Urine filter membrane photographed through a 4× microscope objective.
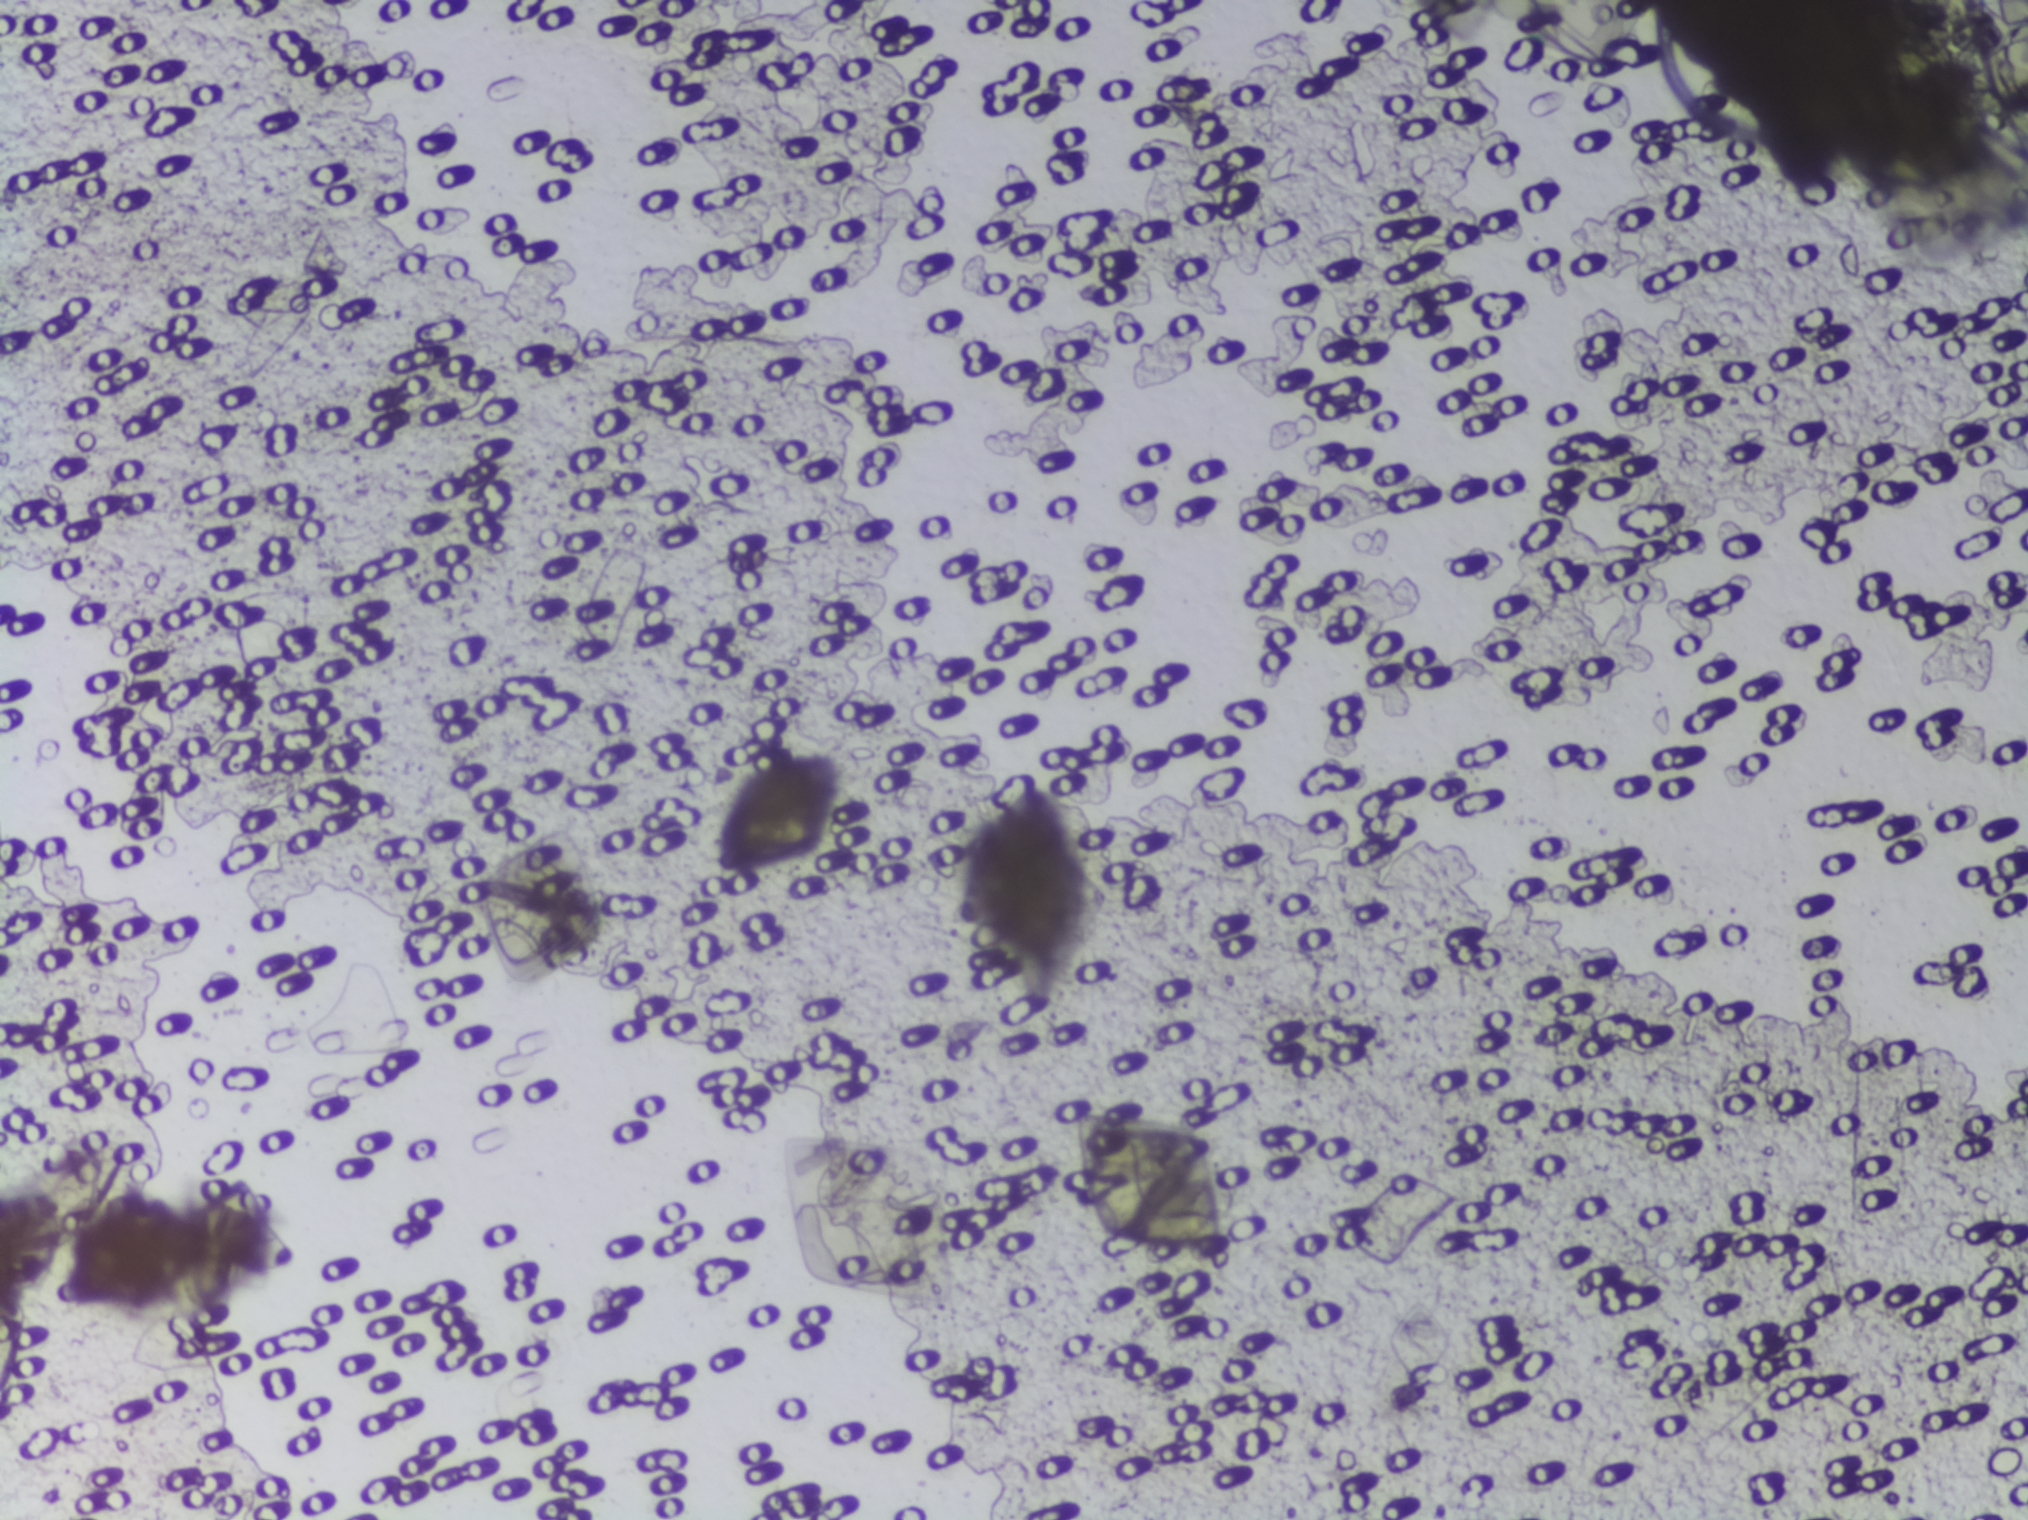
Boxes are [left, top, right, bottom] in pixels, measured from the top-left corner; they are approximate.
No Schistosoma egg is outlined in this image's expert annotation.